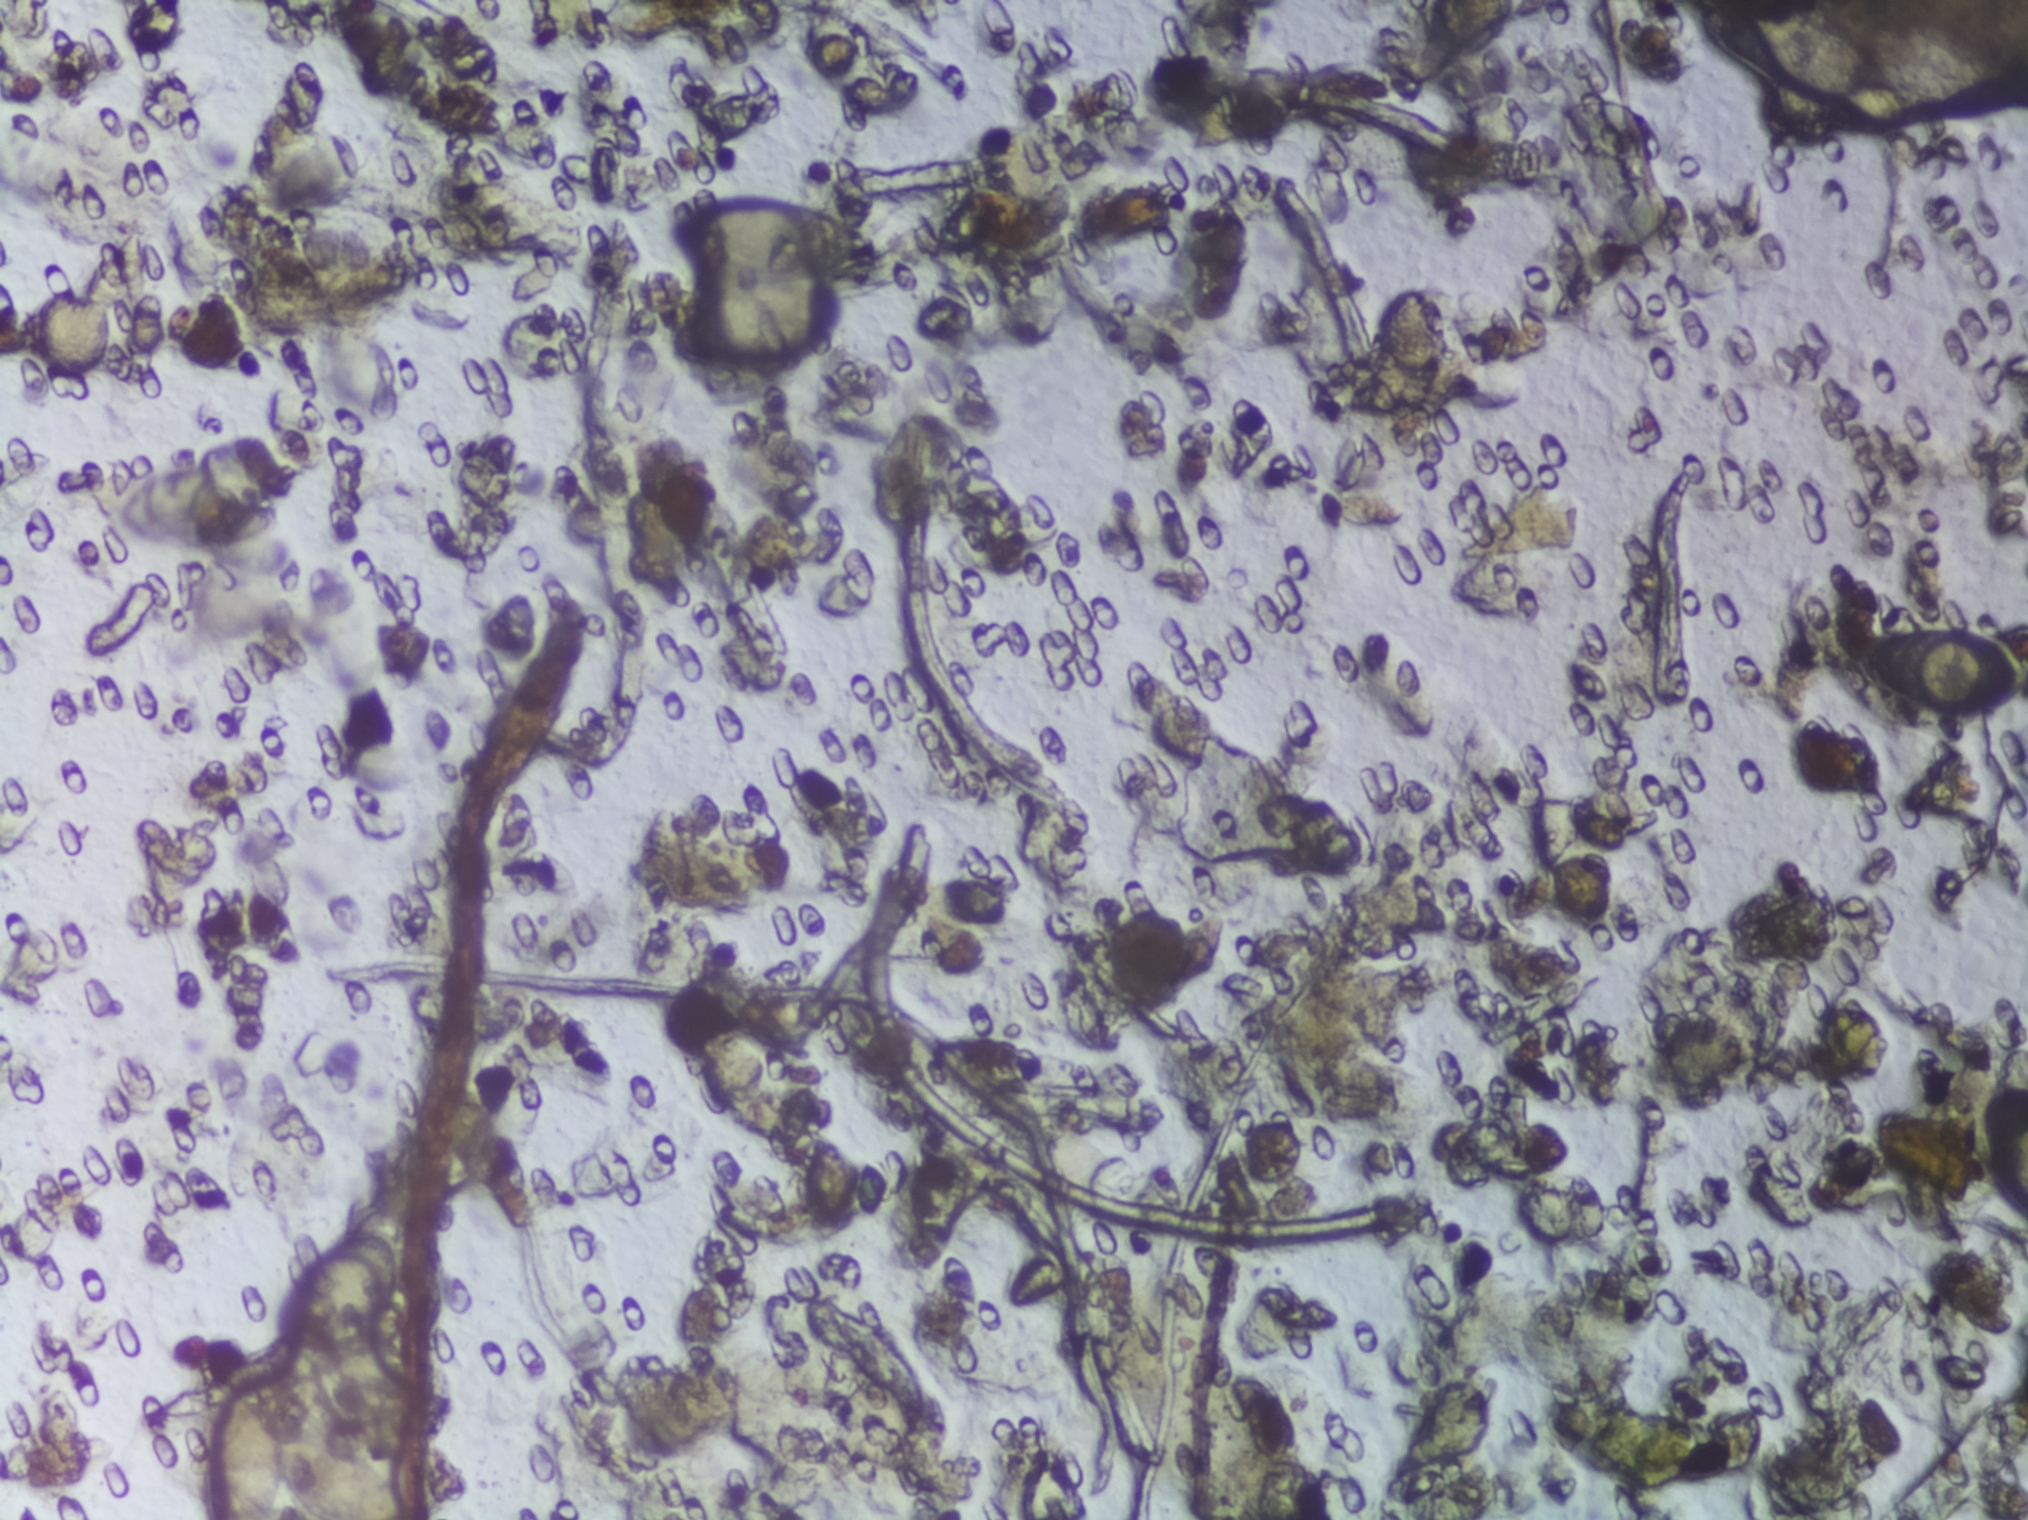
Urine filter membrane photographed through a 4× microscope objective. Field of view: about 1.5 mm wide and 1.1 mm high.
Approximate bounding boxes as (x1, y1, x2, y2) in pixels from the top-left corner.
Schistosoma eggs are outlined in six areas of this image, listed from left to right: (202, 1376, 411, 1519) (reaching the bottom edge of the frame); (268, 1189, 438, 1347); (669, 193, 870, 367); (1704, 8, 2020, 116); (1839, 628, 2027, 715) (reaching the right edge of the frame); (1974, 1088, 2027, 1225) (reaching the right edge of the frame). Eggs that touch can end up inside the same outlined area. A marked egg may occasionally be S. mansoni rather than S. haematobium.